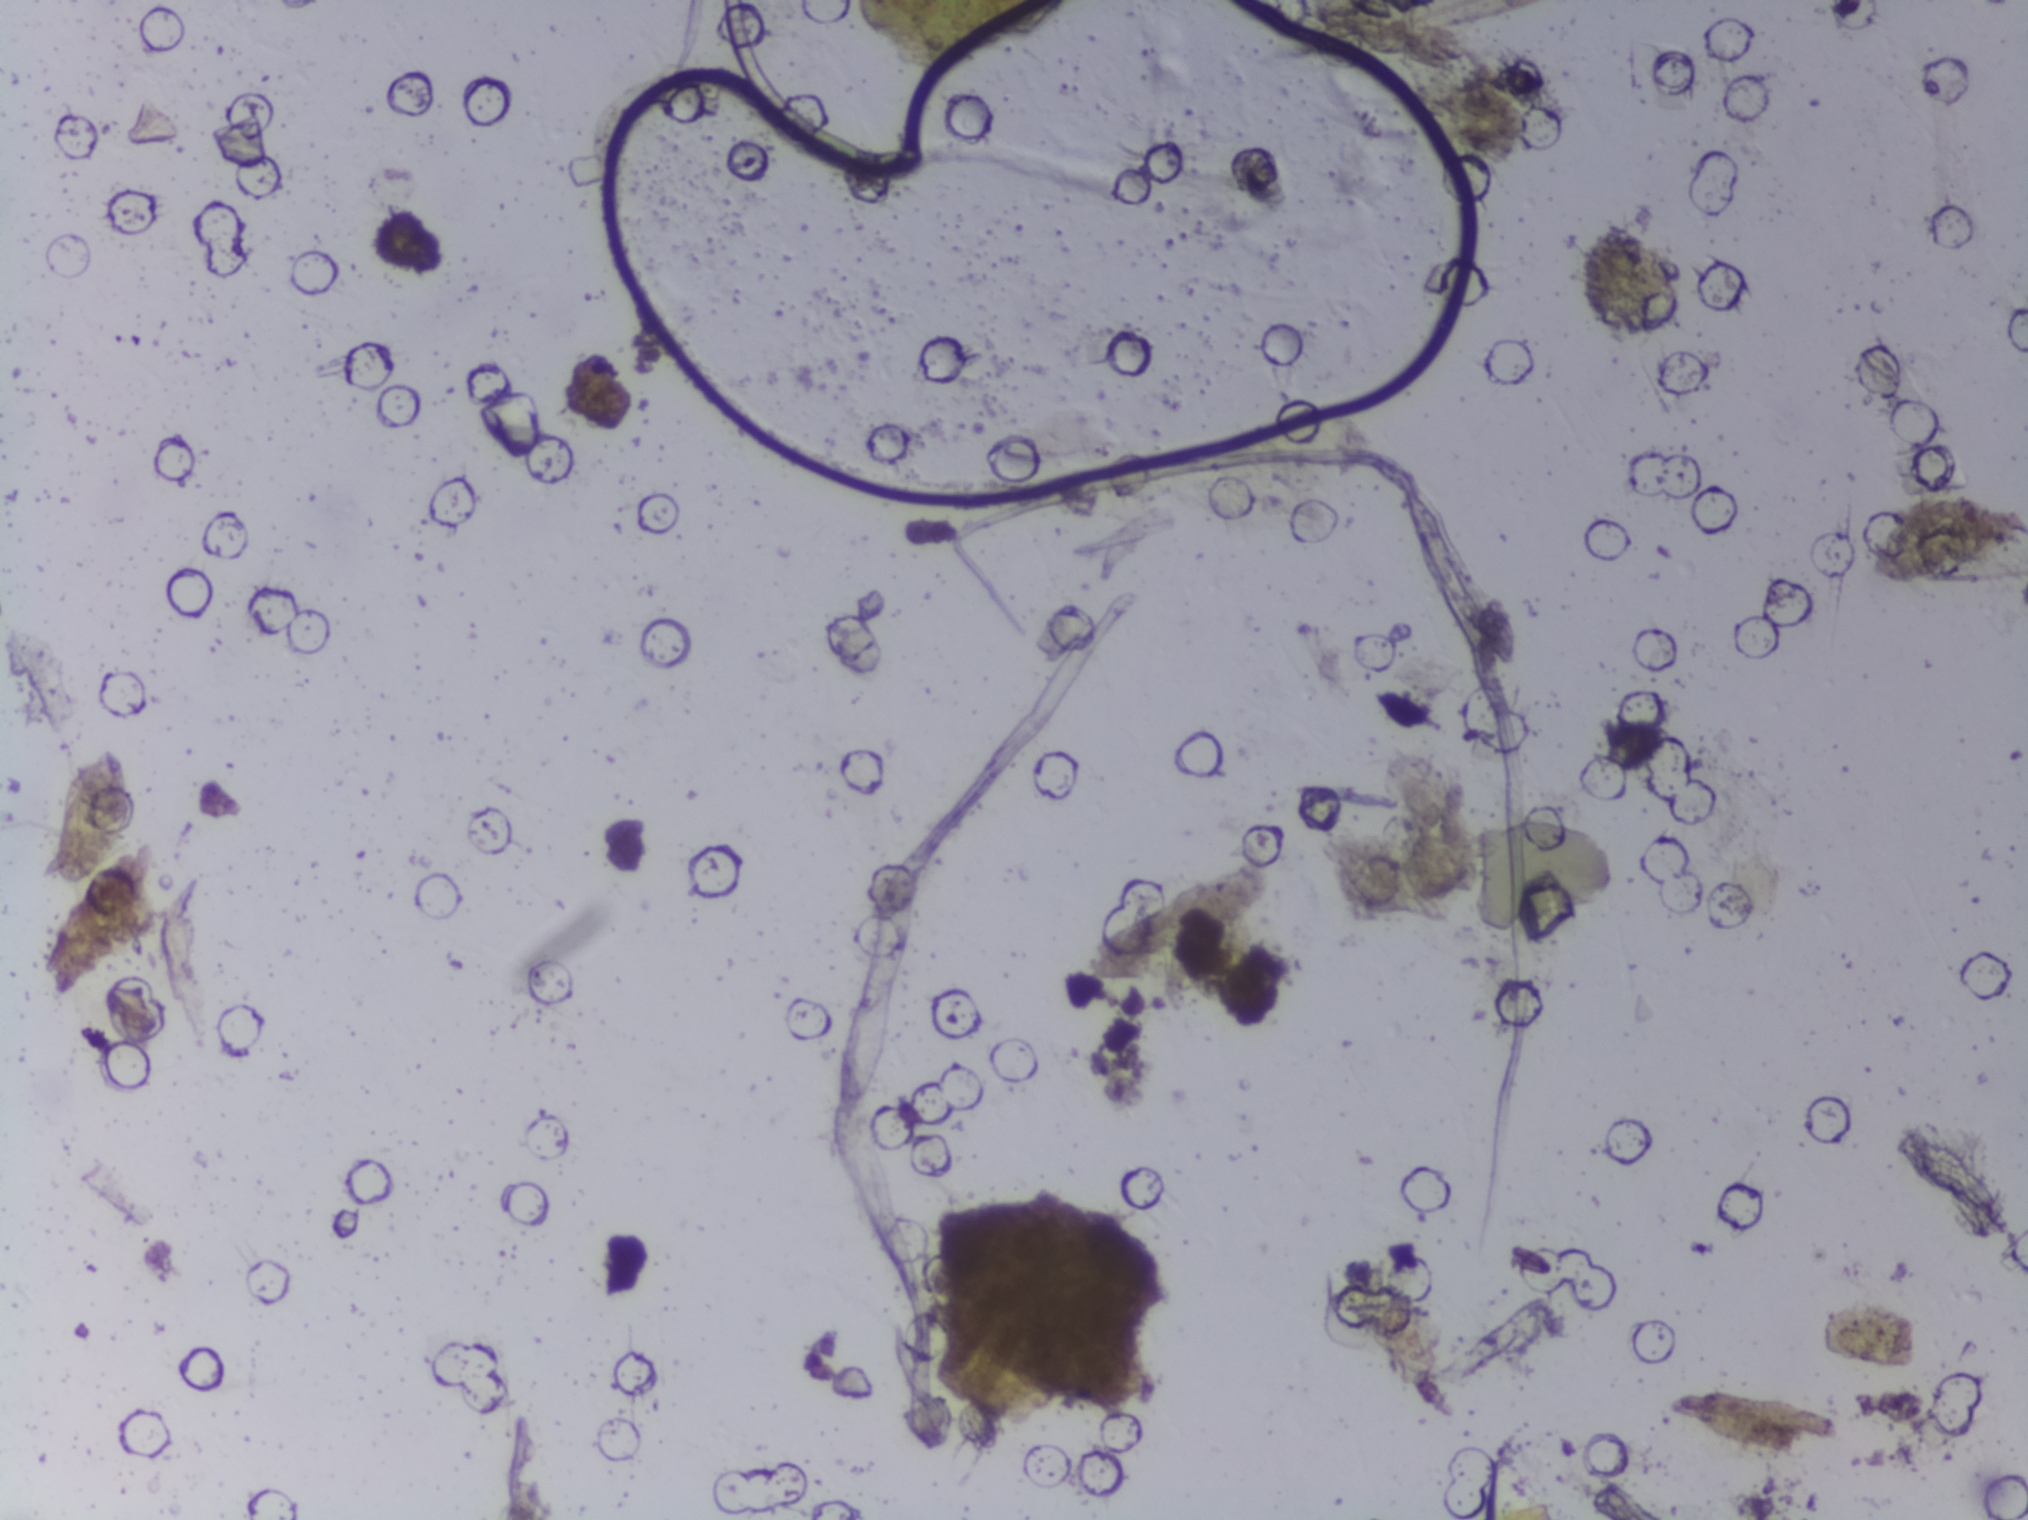
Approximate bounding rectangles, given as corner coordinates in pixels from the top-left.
Schistosoma egg areas, outlined: (x1=53, y1=742, x2=136, y2=889). A single outlined area may contain several eggs.
Urine filter membrane photographed through a 4× microscope objective. Field of view: about 1.5 mm wide and 1.1 mm high.